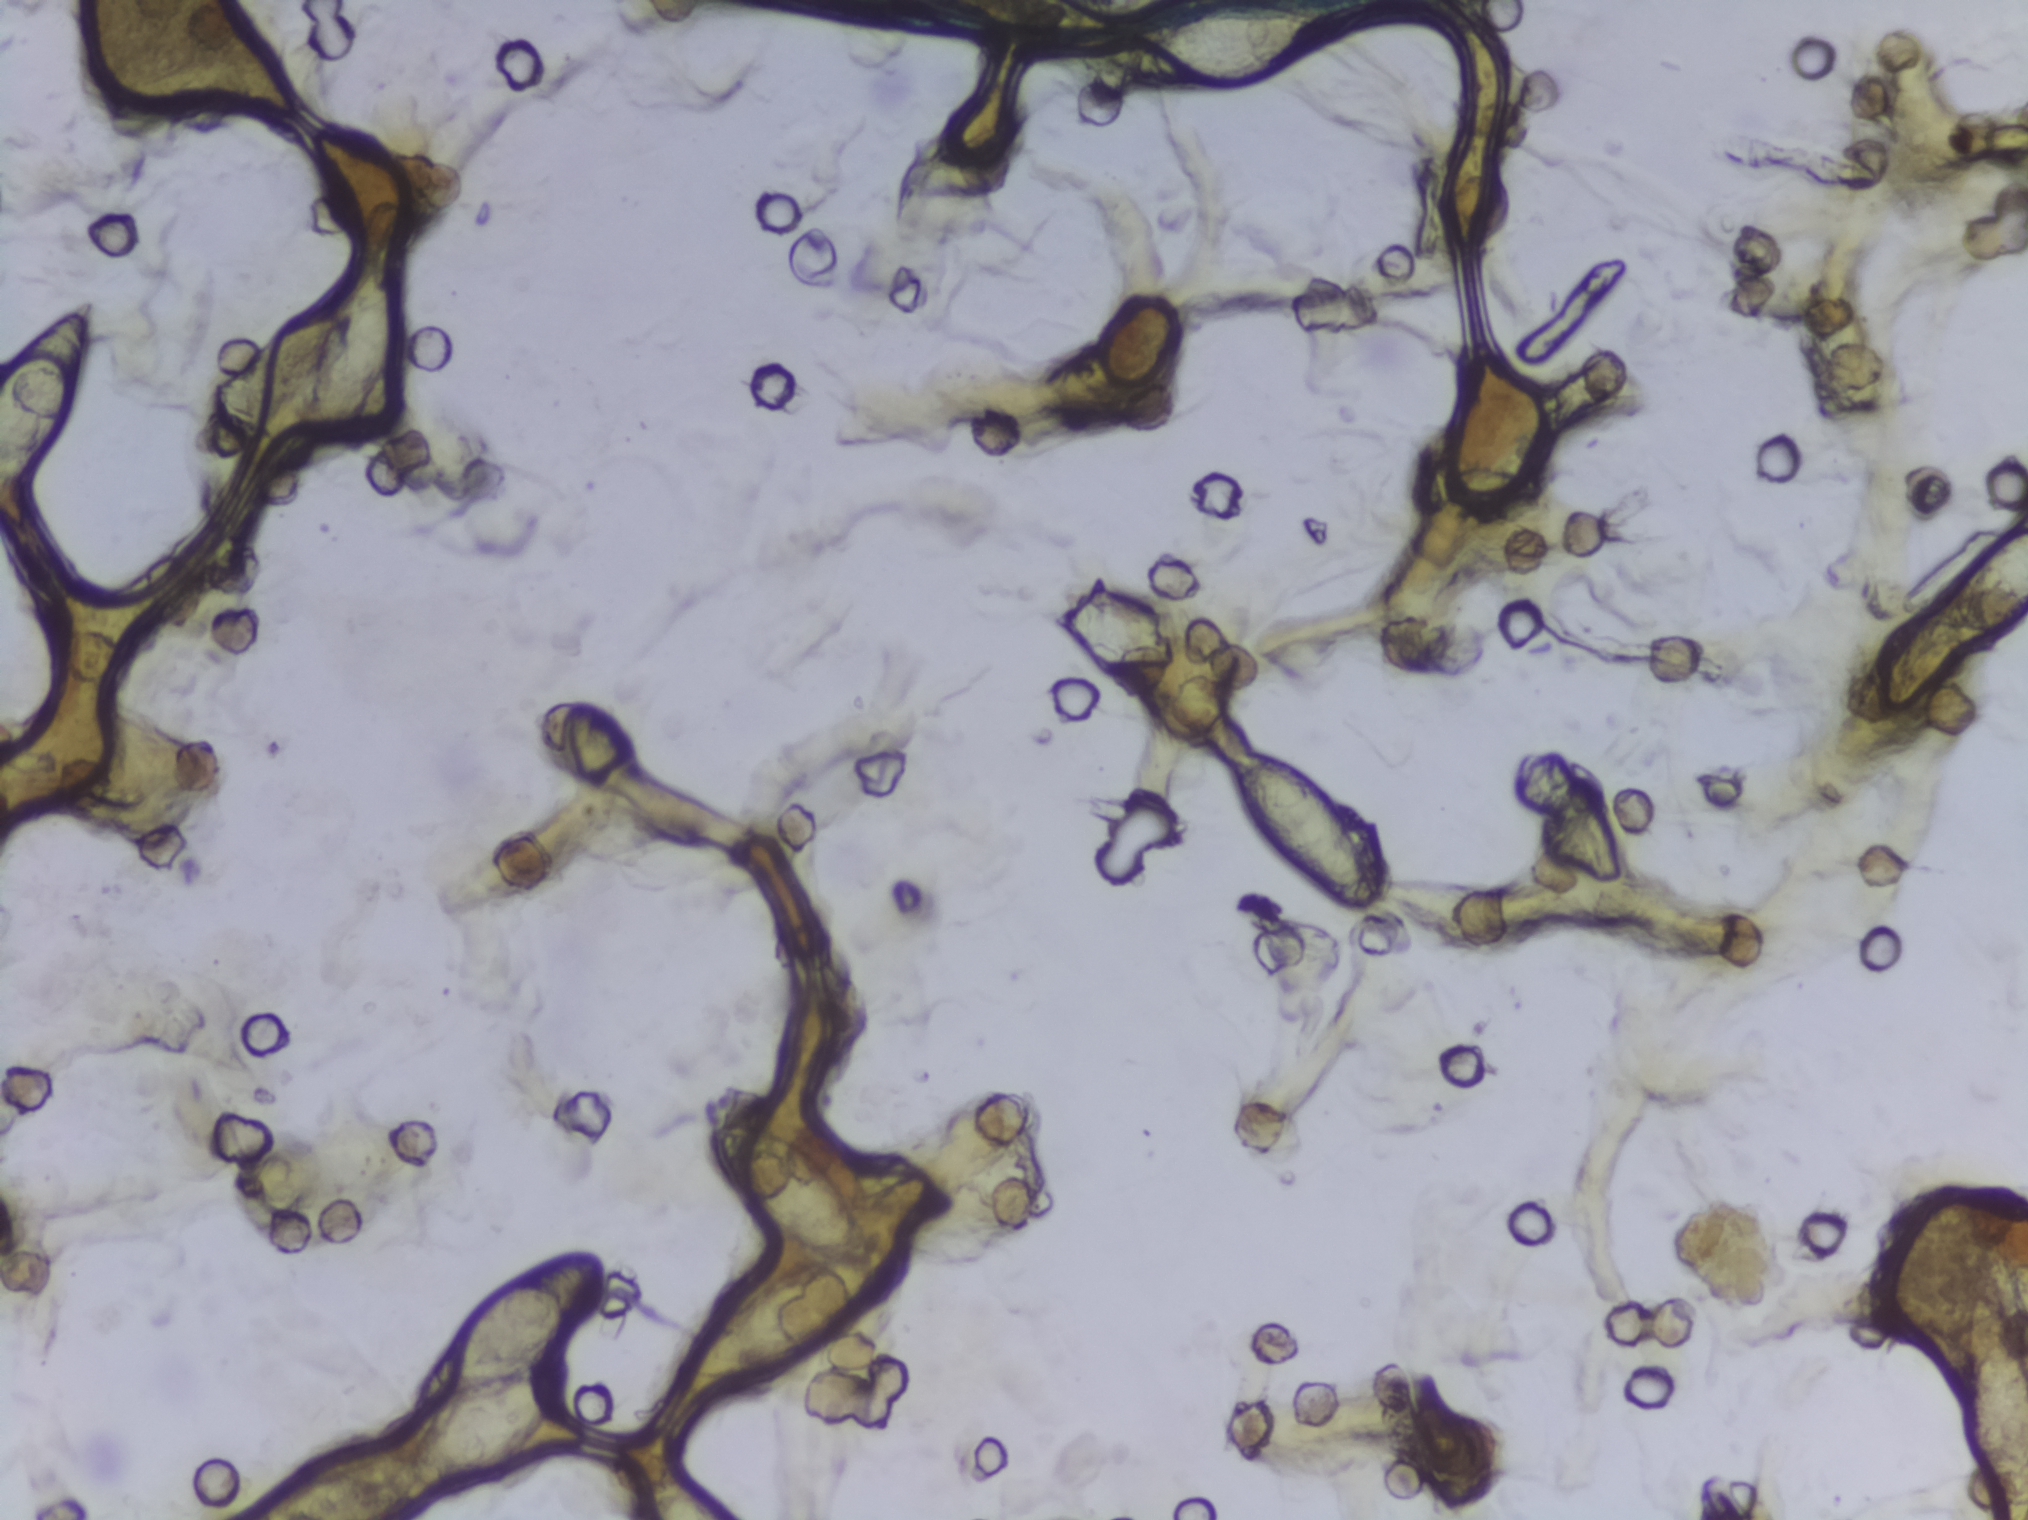
Urine filtration membrane under a 4× objective, photographed by an automated digital microscope. Field of view: about 1.5 mm wide and 1.1 mm high.
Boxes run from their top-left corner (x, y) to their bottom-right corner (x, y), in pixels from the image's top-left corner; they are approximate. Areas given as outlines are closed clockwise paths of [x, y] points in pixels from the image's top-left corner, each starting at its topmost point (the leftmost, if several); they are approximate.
Outlined Schistosoma egg areas, left to right:
1. box (0, 301) to (94, 496) (reaching the left edge of the frame)
2. outline [390, 241], [407, 264], [413, 313], [391, 374], [358, 426], [339, 437], [317, 435], [303, 412], [308, 396], [260, 441], [242, 453], [220, 455], [210, 419], [221, 387], [280, 334], [332, 317], [354, 267]
3. outline [575, 1247], [609, 1256], [613, 1290], [574, 1352], [580, 1371], [571, 1395], [513, 1472], [482, 1484], [448, 1486], [413, 1519], [240, 1519], [256, 1495], [319, 1452], [410, 1452], [441, 1403], [417, 1403], [417, 1387], [436, 1349], [475, 1302], [511, 1273] (reaching the bottom edge of the frame)
4. box (671, 1118) to (893, 1385)
5. box (1129, 2) to (1324, 93)
6. box (1229, 752) to (1385, 912)
7. box (1954, 530) to (2027, 637) (reaching the right edge of the frame)
8. box (1959, 1284) to (2027, 1519) (reaching the right and bottom edges of the frame)
A single outlined area may contain several eggs. A marked egg may occasionally be S. mansoni rather than S. haematobium.